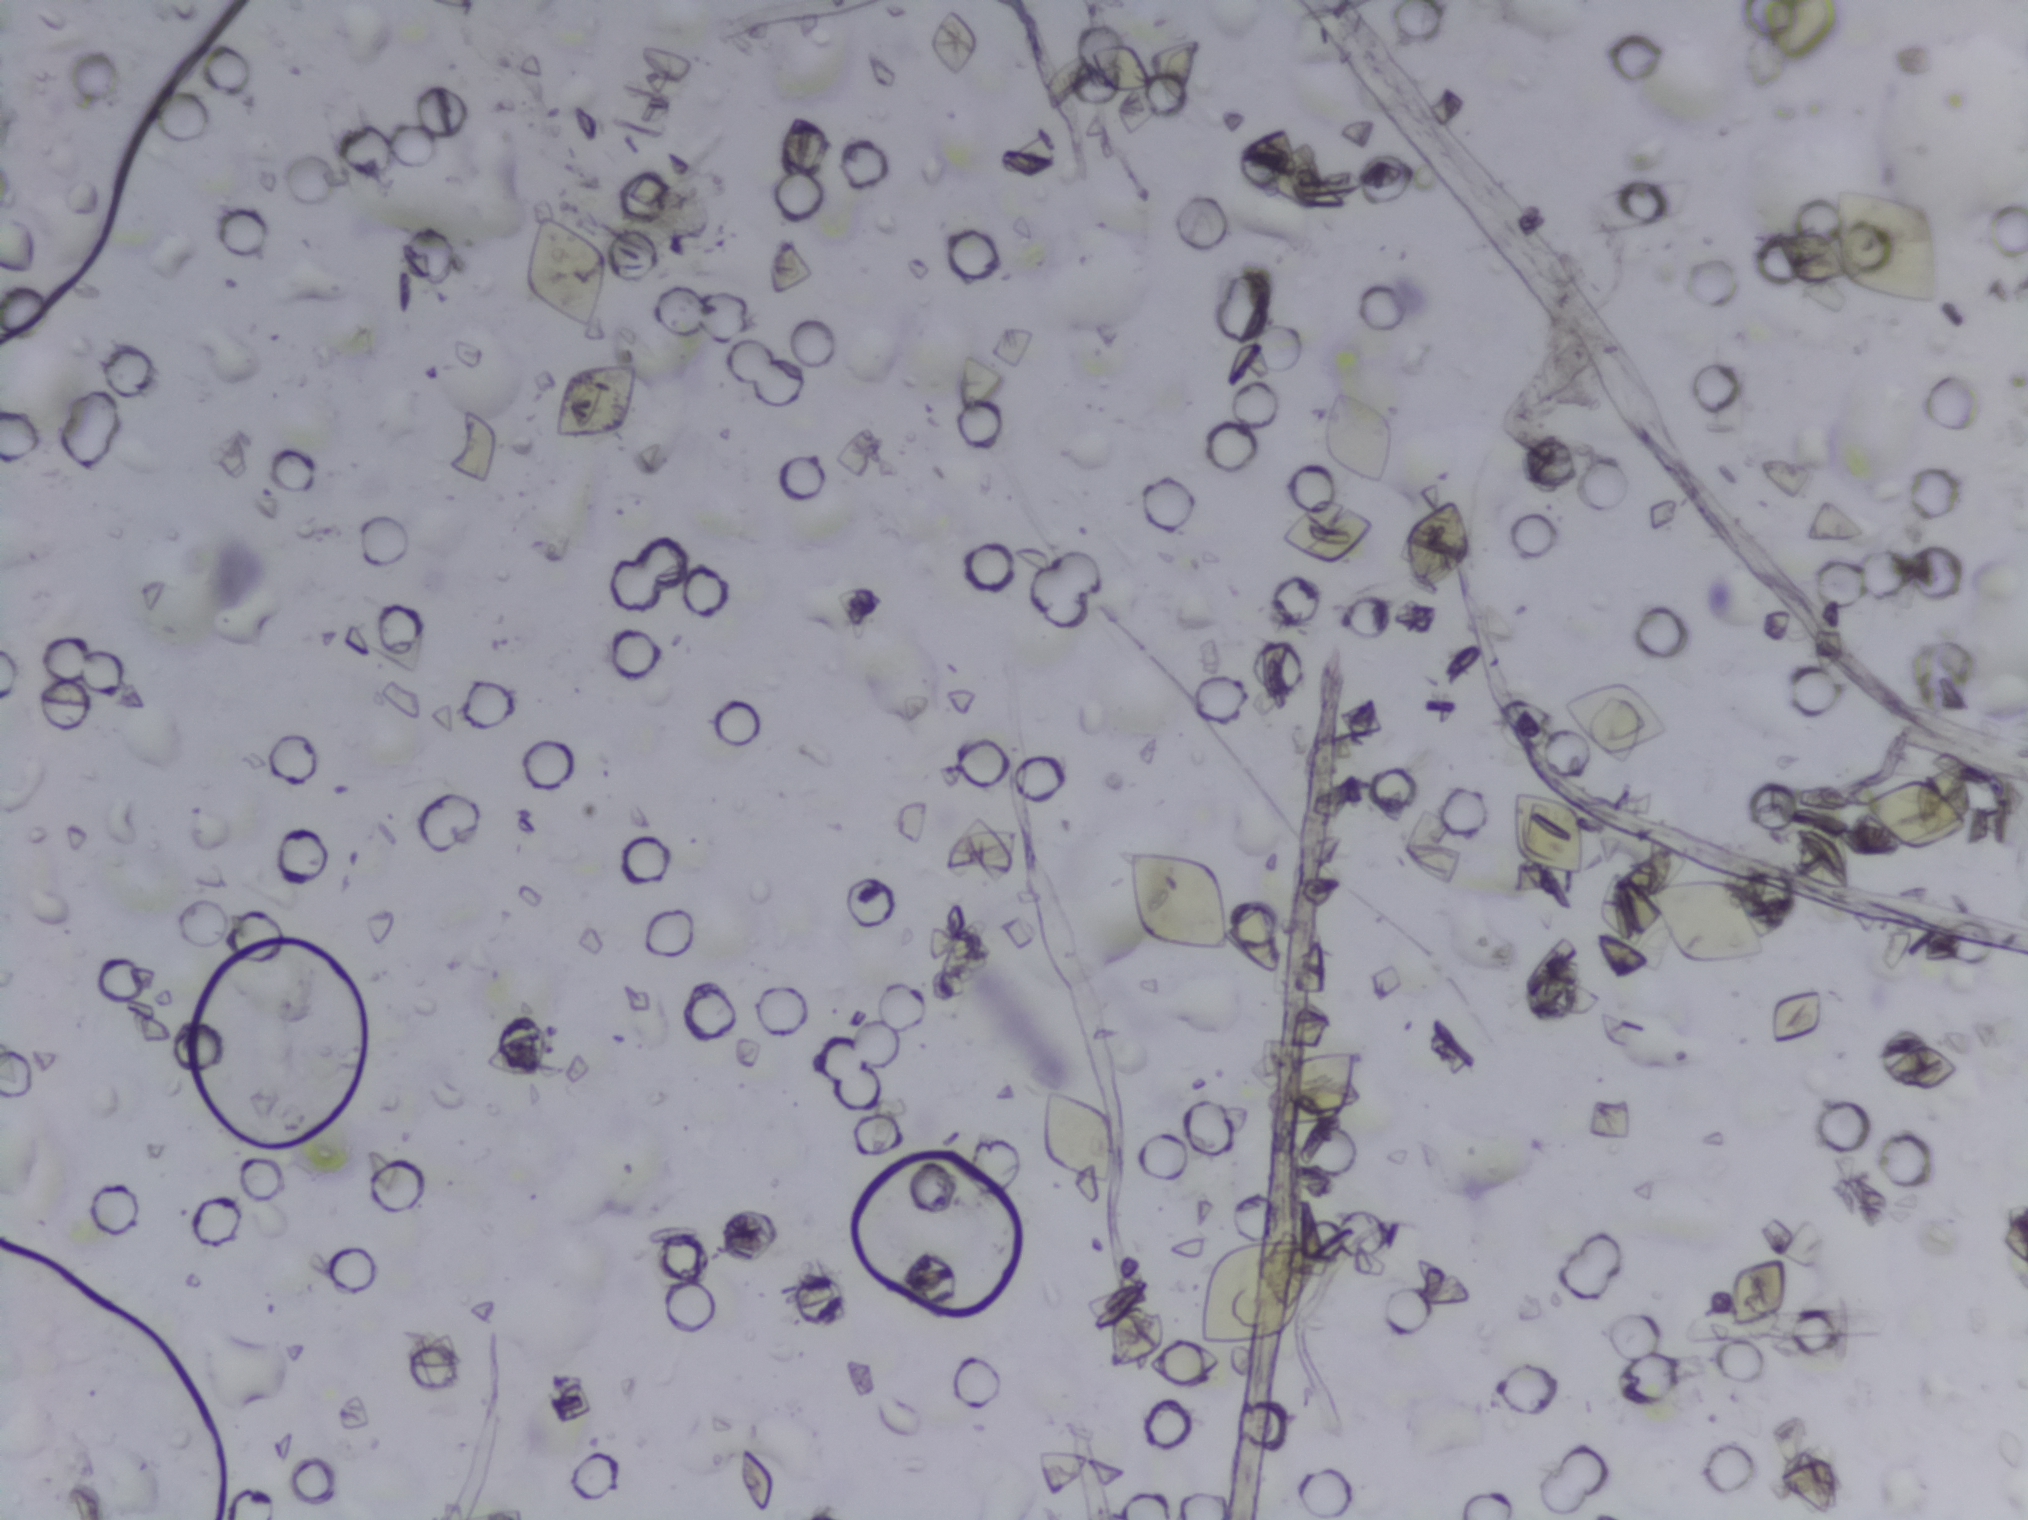
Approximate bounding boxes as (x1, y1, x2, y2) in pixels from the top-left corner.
The expert annotation outlines no Schistosoma egg in this image.
Photograph from an automated digital microscope: urine filter membrane, 4× objective.